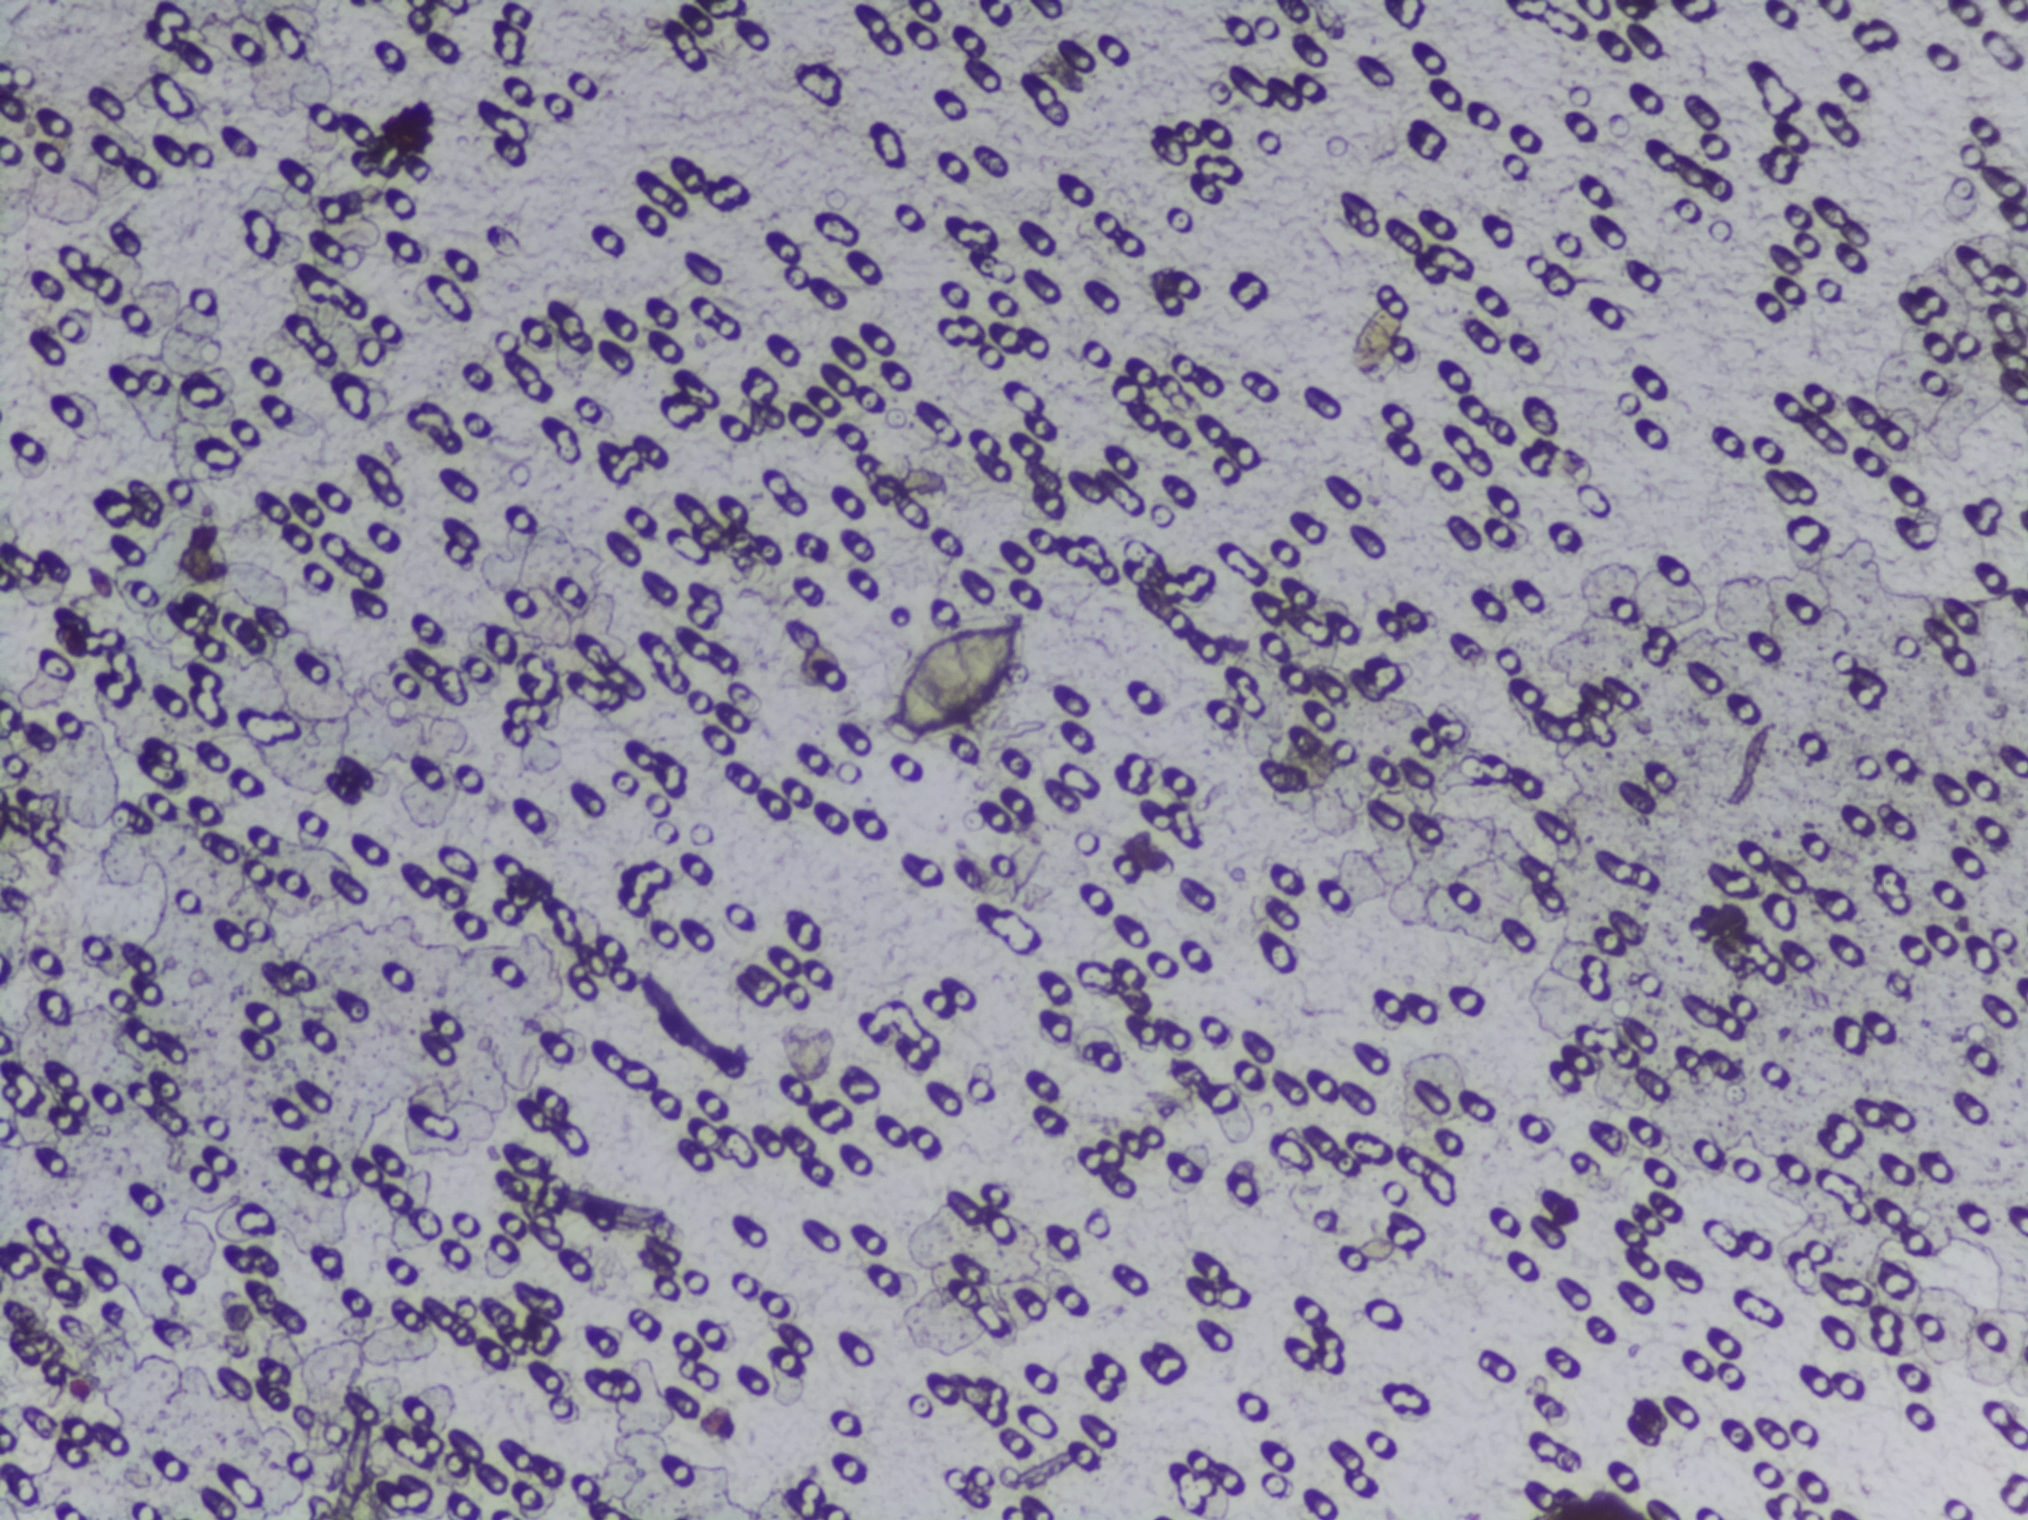
Microscope photograph (4× objective) of a membrane that a urine sample was filtered through.
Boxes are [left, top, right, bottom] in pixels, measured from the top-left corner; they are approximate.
The expert annotation outlines Schistosoma eggs at [876, 601, 1049, 751]. The marked pixels themselves, not the box around them, cover about 0.6% of the image. An outlined area can hold more than one egg.